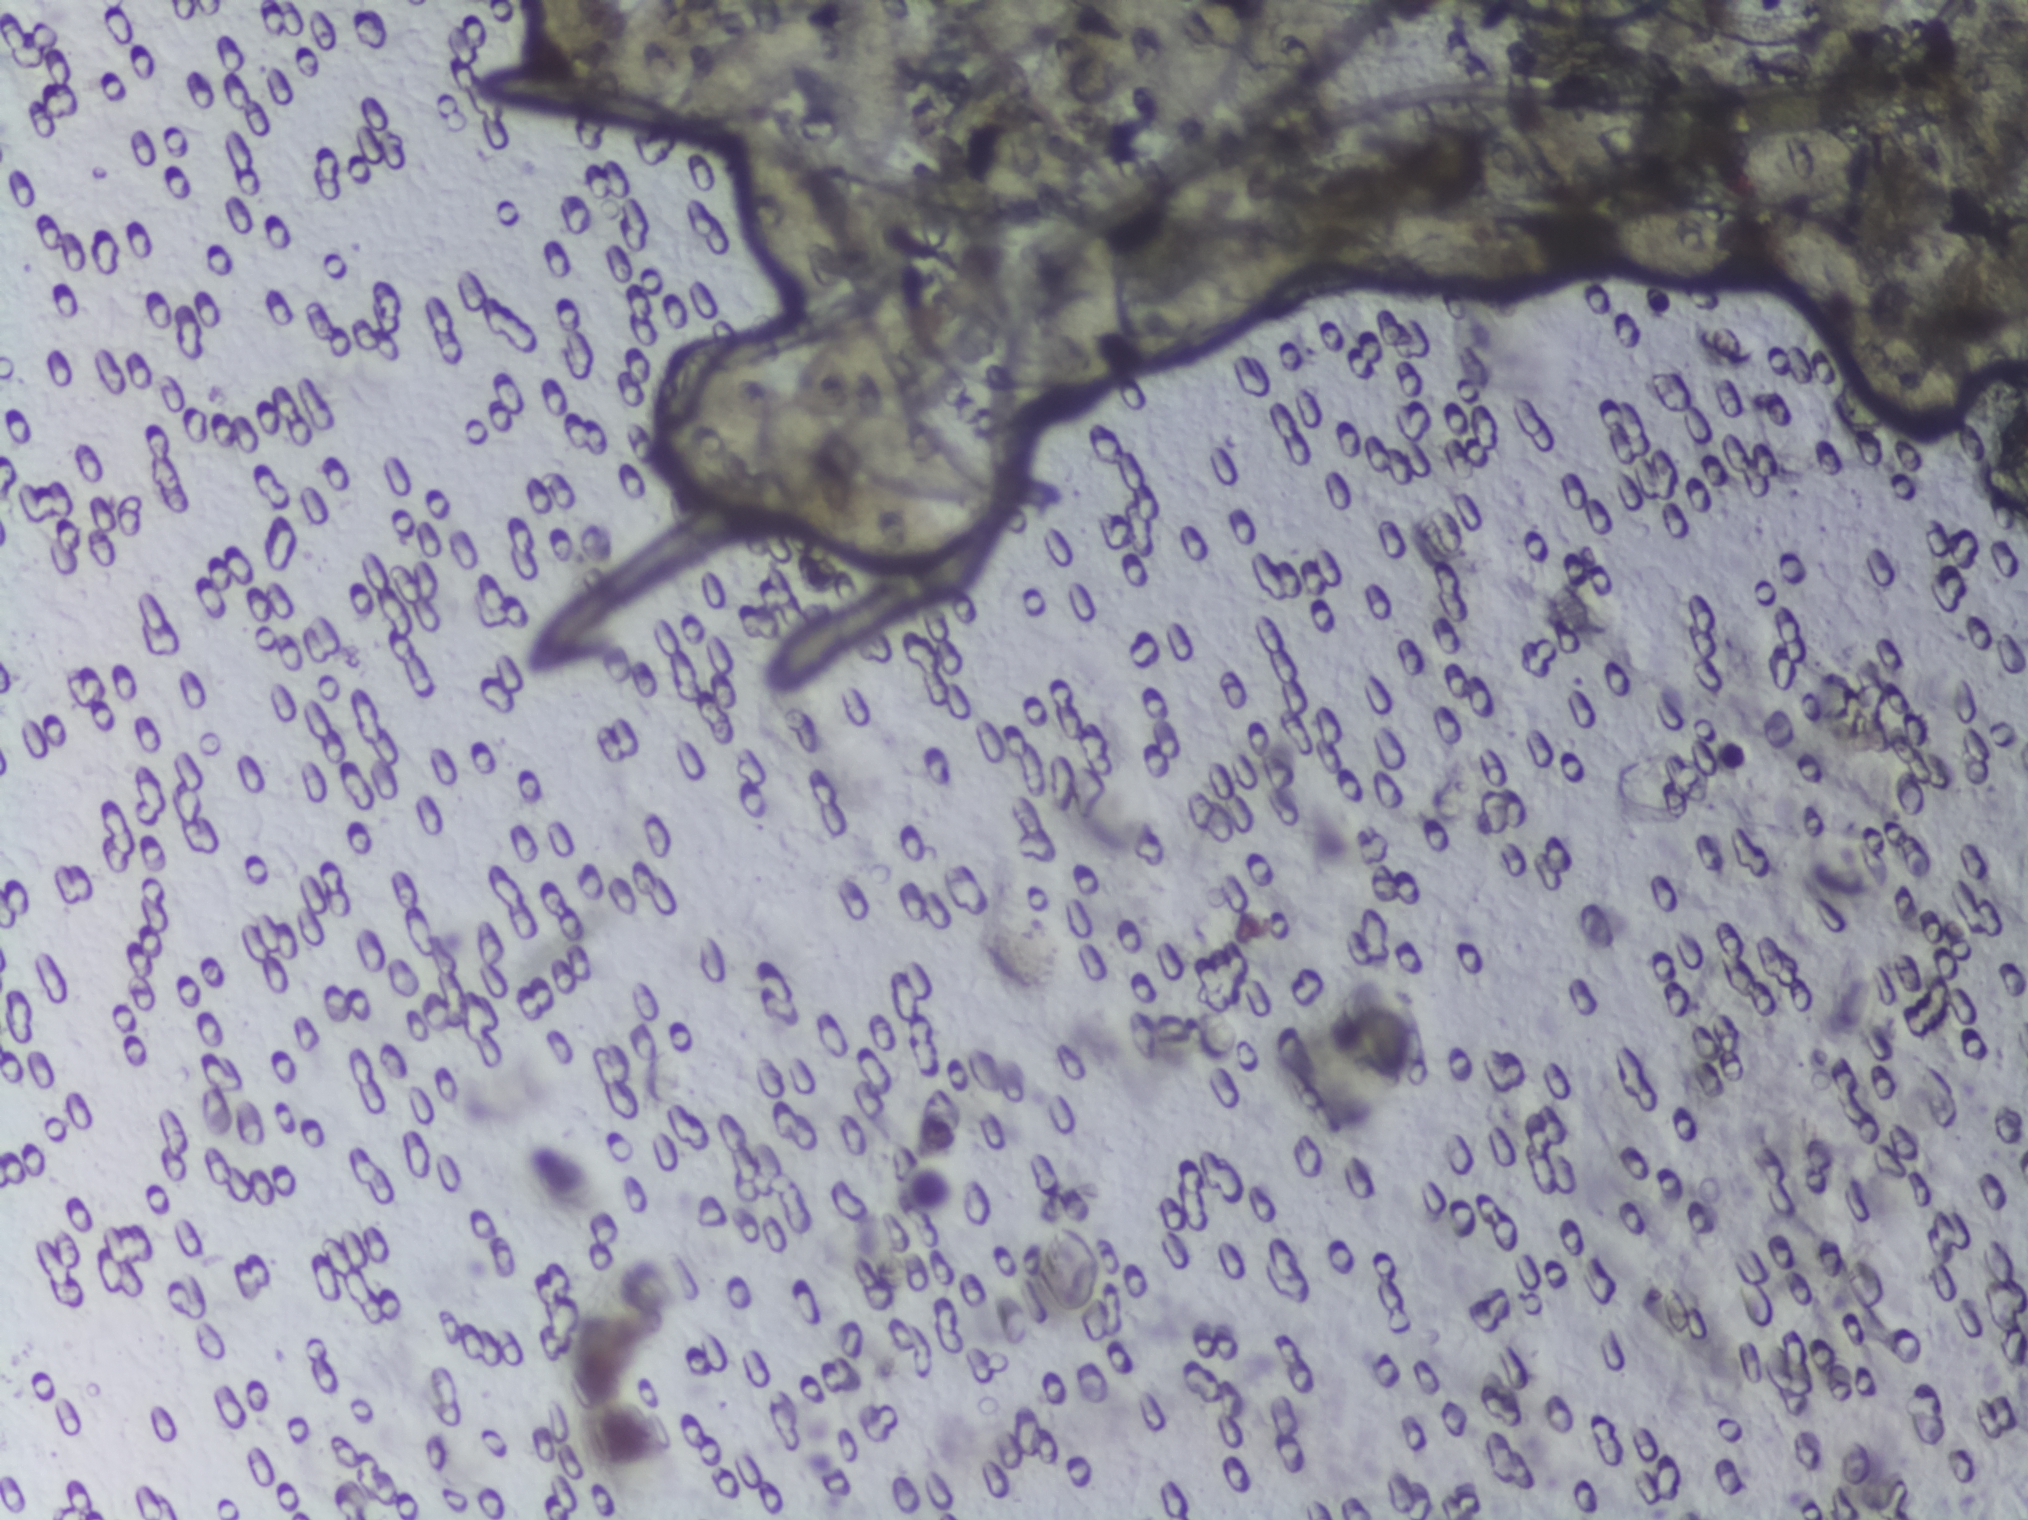
Photograph from an automated digital microscope: urine filter membrane, 4× objective.
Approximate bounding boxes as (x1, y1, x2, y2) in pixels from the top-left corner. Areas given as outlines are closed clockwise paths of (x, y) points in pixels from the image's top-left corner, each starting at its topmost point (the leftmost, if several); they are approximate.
The expert annotation outlines Schistosoma eggs in six areas, left to right: outline (536, 0), (607, 0), (611, 23), (632, 0), (735, 0), (723, 33), (799, 9), (826, 14), (850, 0), (891, 0), (914, 43), (920, 22), (945, 0), (1383, 1), (1355, 41), (1302, 83), (1242, 117), (1224, 117), (1215, 102), (1207, 121), (1173, 145), (1154, 144), (1143, 131), (1133, 113), (1132, 80), (1095, 103), (1077, 105), (1065, 91), (1059, 43), (1017, 57), (1031, 95), (1027, 150), (1007, 209), (985, 243), (967, 244), (959, 237), (928, 159), (928, 135), (933, 127), (937, 135), (940, 107), (982, 62), (944, 58), (914, 43), (911, 122), (899, 157), (879, 177), (860, 176), (841, 140), (825, 101), (824, 64), (759, 114), (812, 151), (841, 199), (849, 279), (840, 293), (816, 300), (773, 274), (754, 250), (735, 160), (737, 126), (677, 139), (647, 131), (647, 122), (705, 54), (643, 93), (601, 97), (586, 83), (586, 73), (561, 54) (a cluster of eggs; reaching the top edge of the frame); box (753, 328, 982, 563); box (1379, 208, 1577, 298); outline (1661, 200), (1707, 202), (1748, 215), (1757, 203), (1787, 203), (1844, 230), (1875, 212), (1928, 206), (1953, 211), (2027, 269), (2027, 312), (2003, 322), (1943, 319), (1894, 297), (1891, 317), (1934, 344), (1964, 391), (1965, 424), (1954, 438), (1909, 436), (1839, 380), (1819, 347), (1823, 317), (1774, 283), (1756, 290), (1671, 290), (1619, 274), (1608, 245), (1613, 220) (a cluster of eggs; reaching the right edge of the frame); box (1653, 0, 1833, 46) (reaching the top edge of the frame); box (1701, 119, 1866, 201). An outlined area can hold more than one egg.